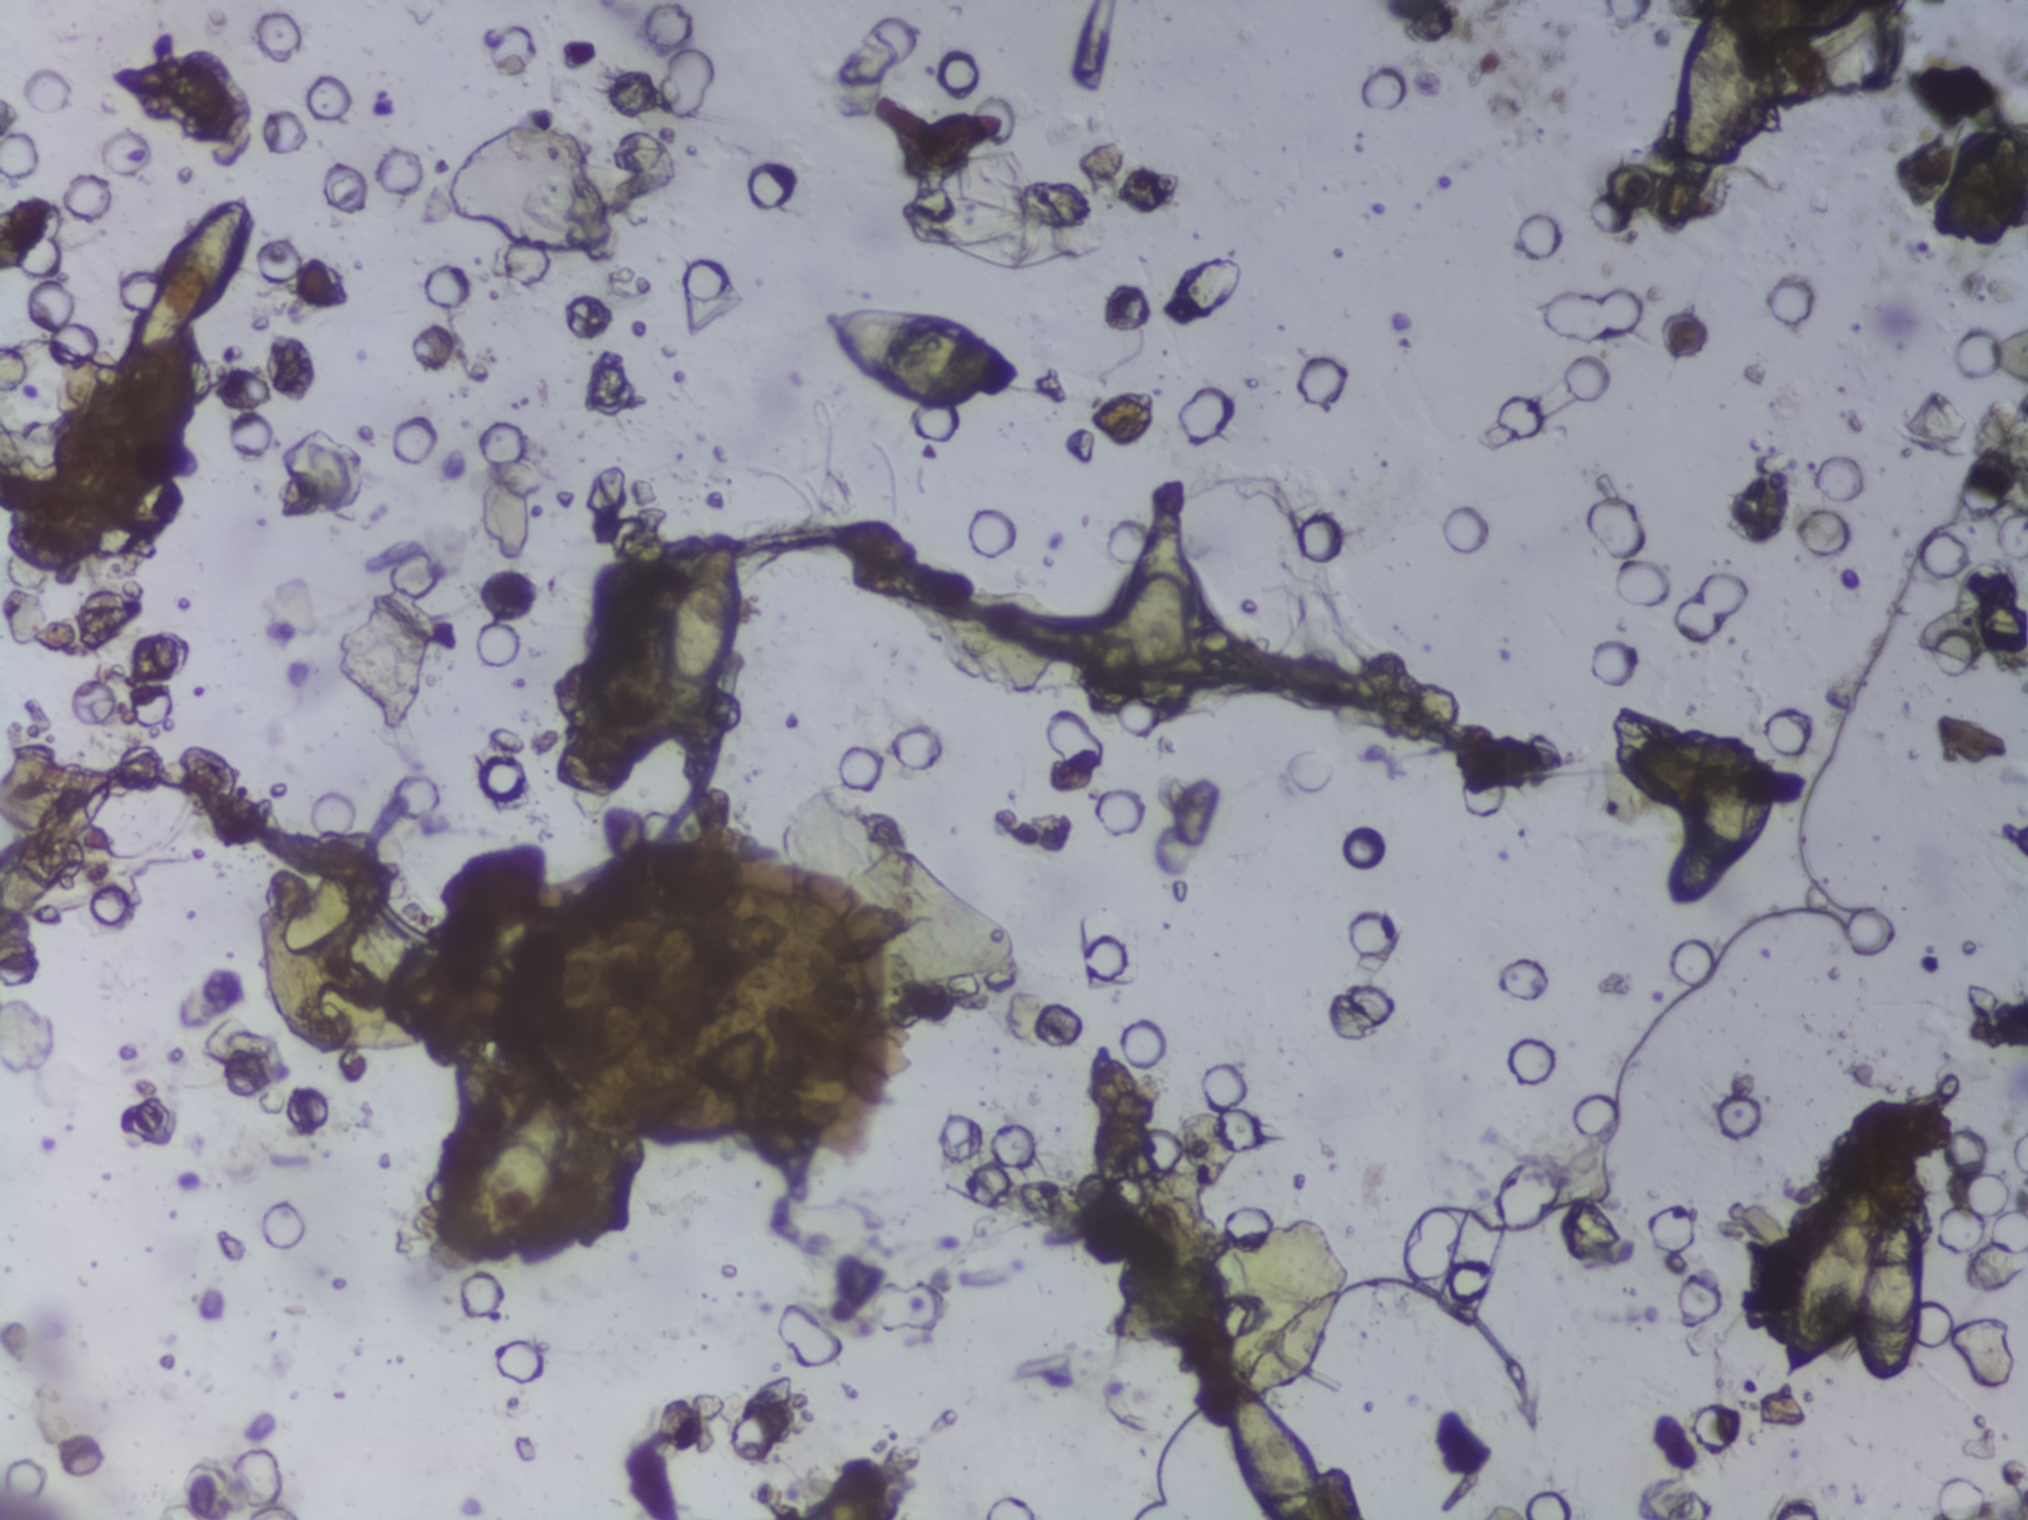
One field of view of a urine filter membrane, 4× objective, 2028 × 1520 pixels.
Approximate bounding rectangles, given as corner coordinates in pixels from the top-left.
Schistosoma eggs are outlined in six areas of this image, listed from left to right: (x1=156, y1=197, x2=254, y2=319); (x1=469, y1=1086, x2=564, y2=1239); (x1=664, y1=535, x2=743, y2=690); (x1=821, y1=299, x2=1021, y2=417); (x1=1225, y1=1381, x2=1334, y2=1519) (reaching the bottom edge of the frame); (x1=1770, y1=1183, x2=1925, y2=1388). An outlined area can hold more than one egg. Any one outlined egg may, rarely, be S. mansoni rather than S. haematobium.